Urine filtration membrane under a 4× objective, photographed by an automated digital microscope.
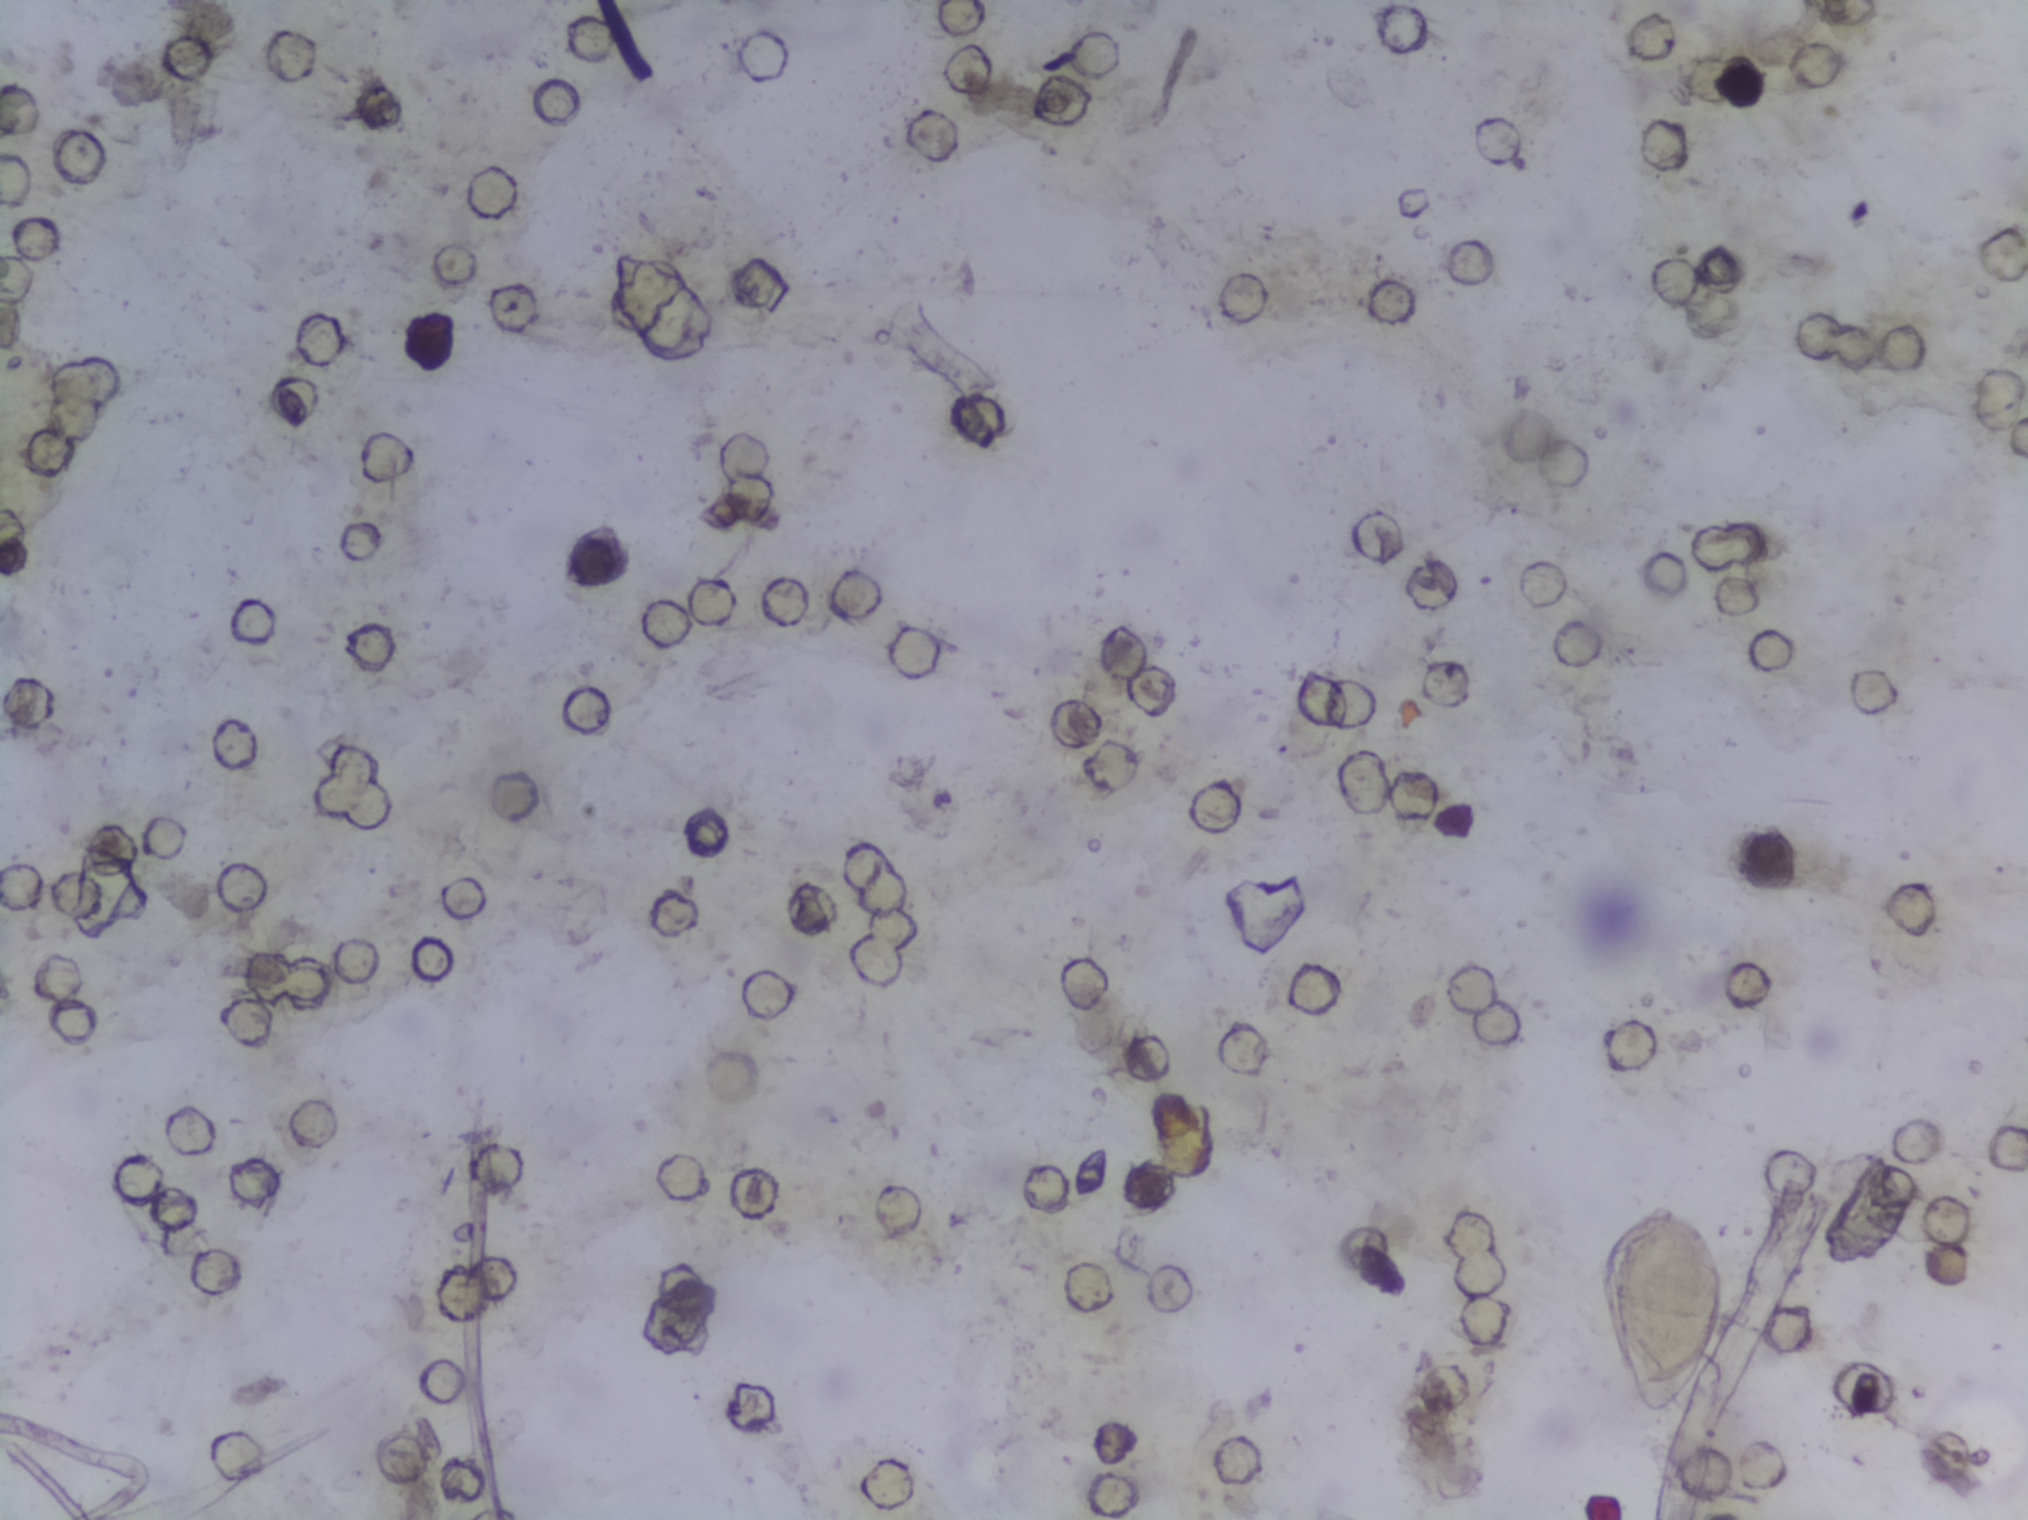
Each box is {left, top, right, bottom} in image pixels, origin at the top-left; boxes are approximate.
Areas outlined as Schistosoma eggs:
1. {1601, 1198, 1724, 1423}
An outlined area can hold more than one egg.